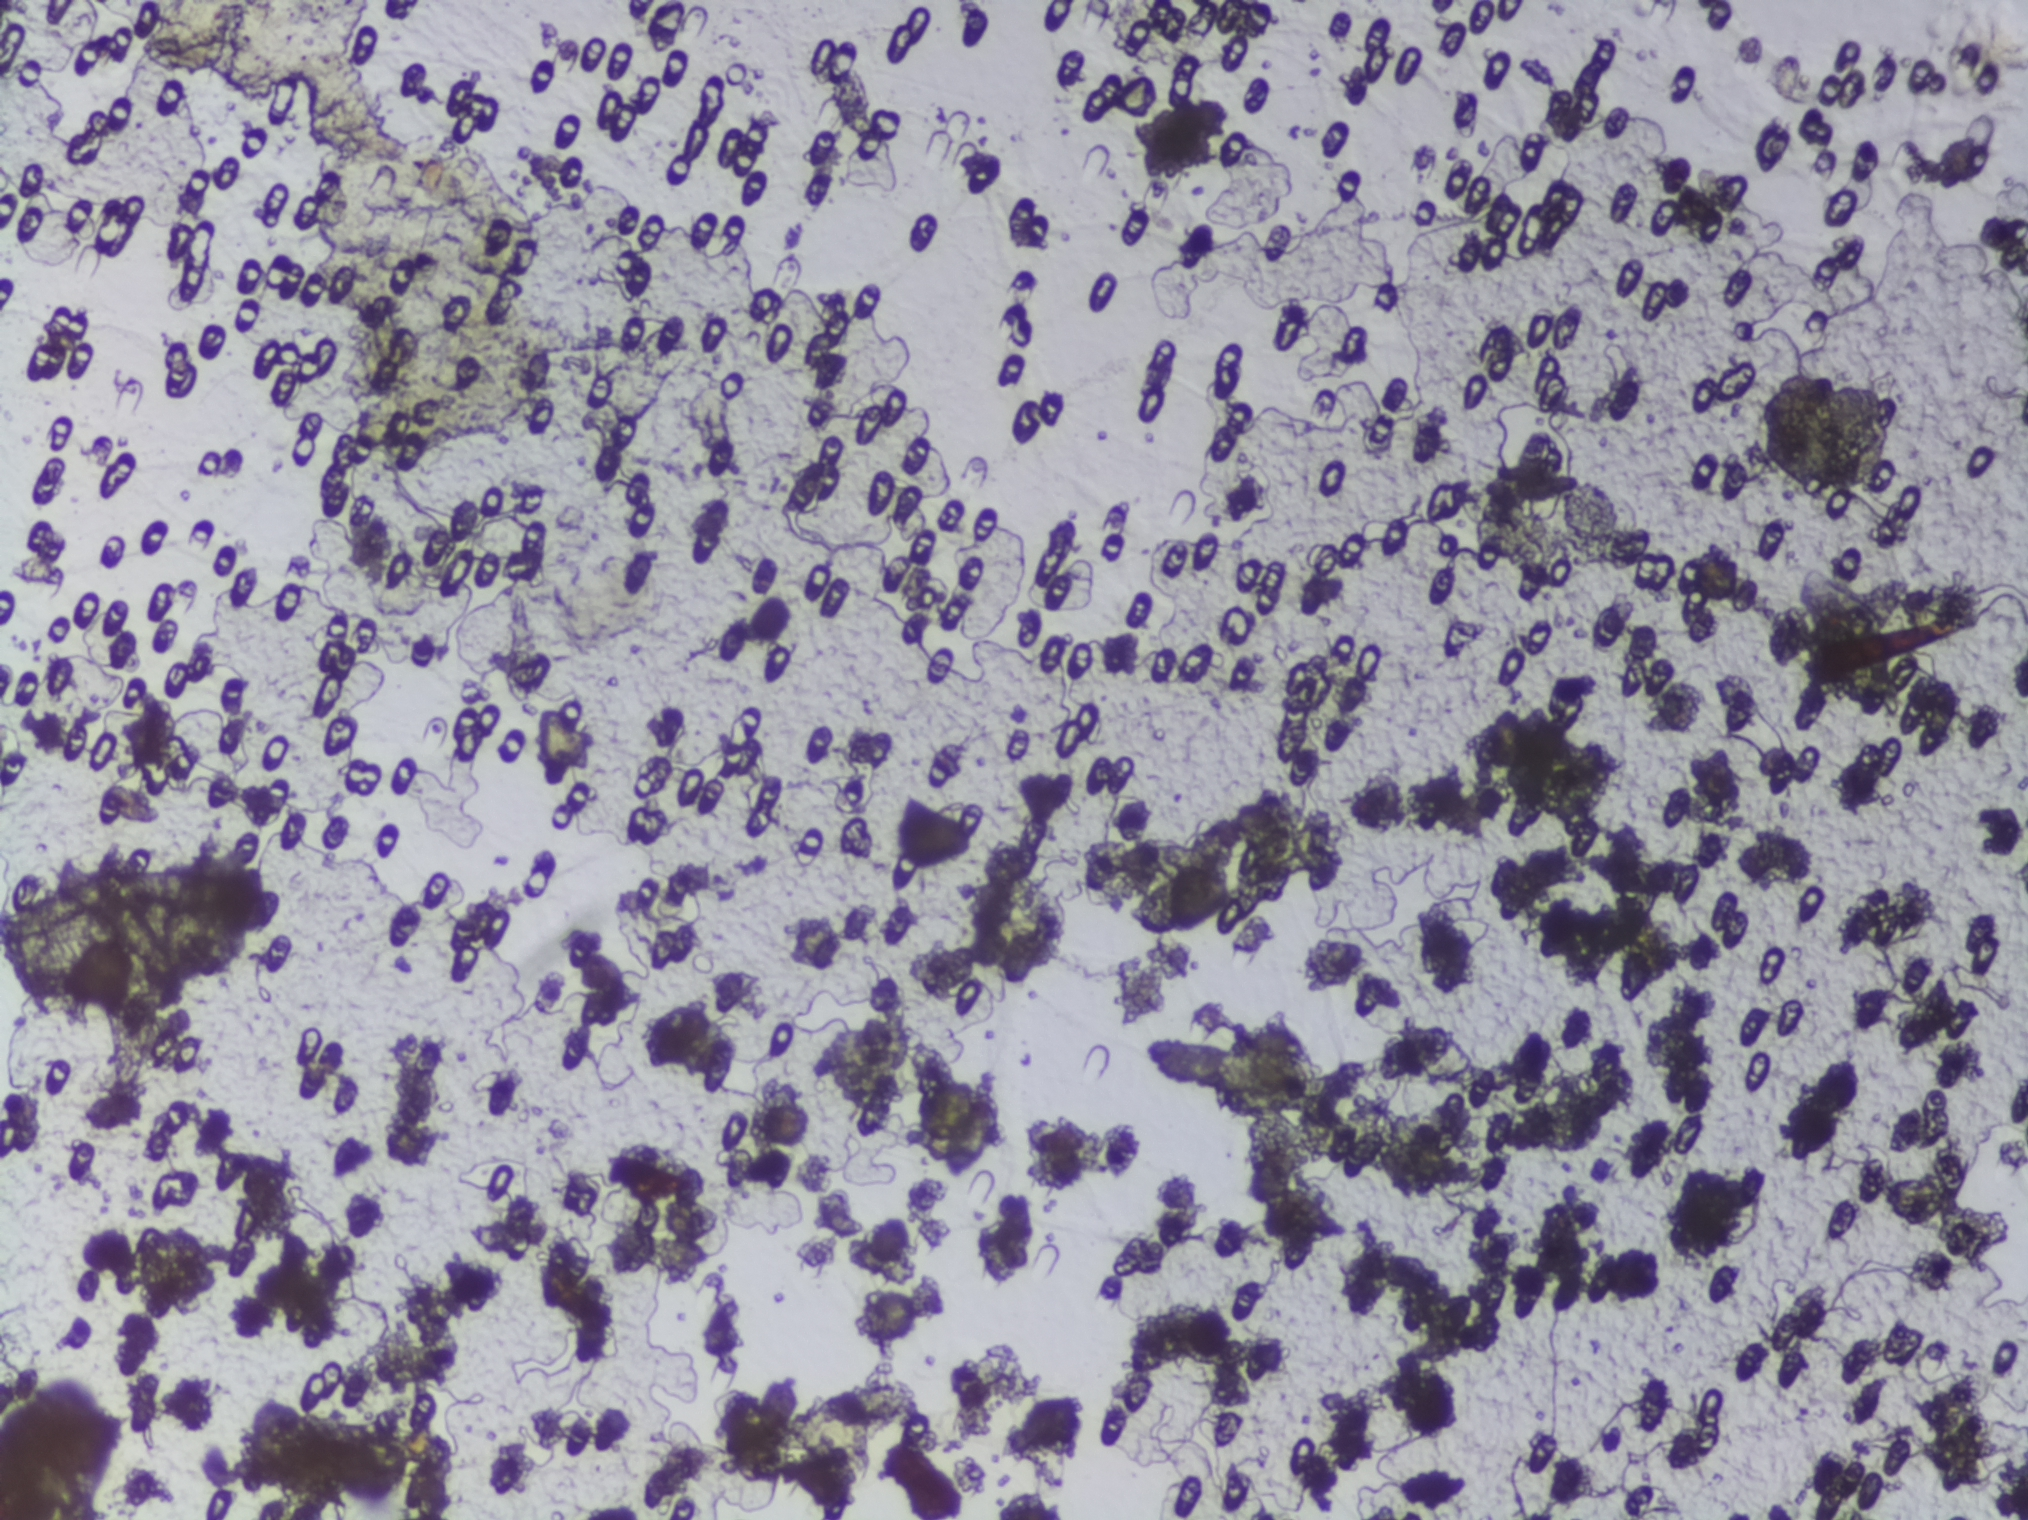
Microscope photograph (4× objective) of a membrane that a urine sample was filtered through. Field of view: about 1.5 mm wide and 1.1 mm high.
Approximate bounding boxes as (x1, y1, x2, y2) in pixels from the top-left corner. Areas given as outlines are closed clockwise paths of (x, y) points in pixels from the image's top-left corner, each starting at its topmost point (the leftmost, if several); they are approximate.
Schistosoma eggs: none outlined.